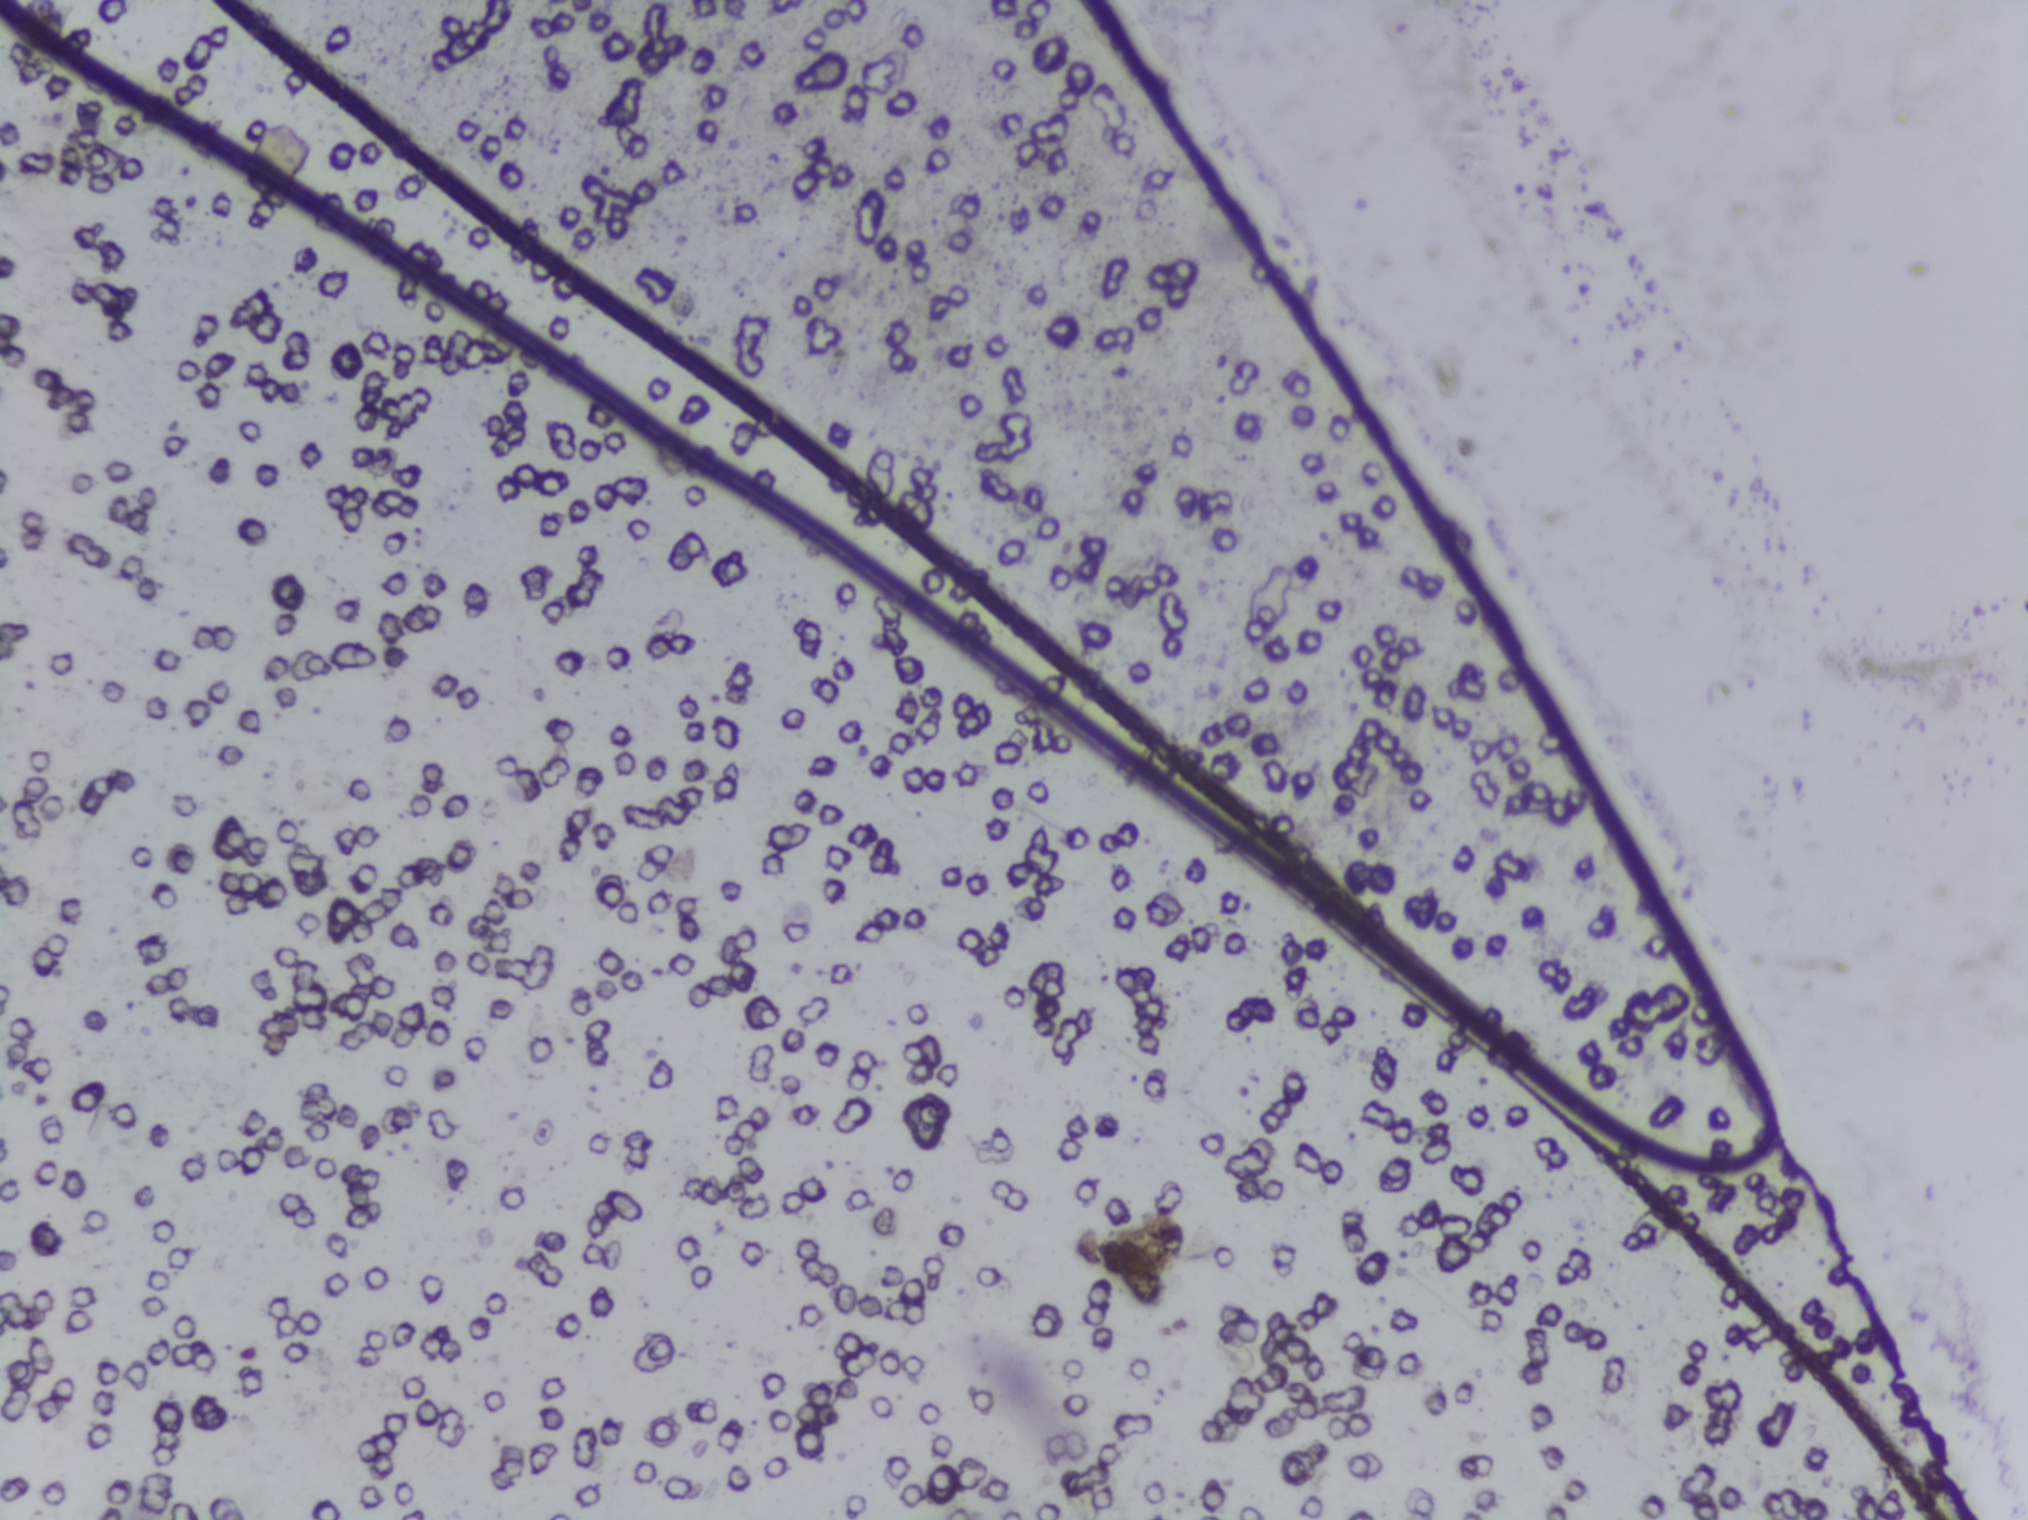
Photograph from an automated digital microscope: urine filter membrane, 4× objective. The image covers about 1.5 × 1.1 mm of the membrane.
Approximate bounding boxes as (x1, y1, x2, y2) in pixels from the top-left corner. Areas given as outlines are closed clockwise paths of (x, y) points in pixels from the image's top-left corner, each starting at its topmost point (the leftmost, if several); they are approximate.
The expert annotation marks no Schistosoma egg in this field of view.